Urine filter membrane photographed through a 4× microscope objective. The image covers about 1.5 × 1.1 mm of the membrane.
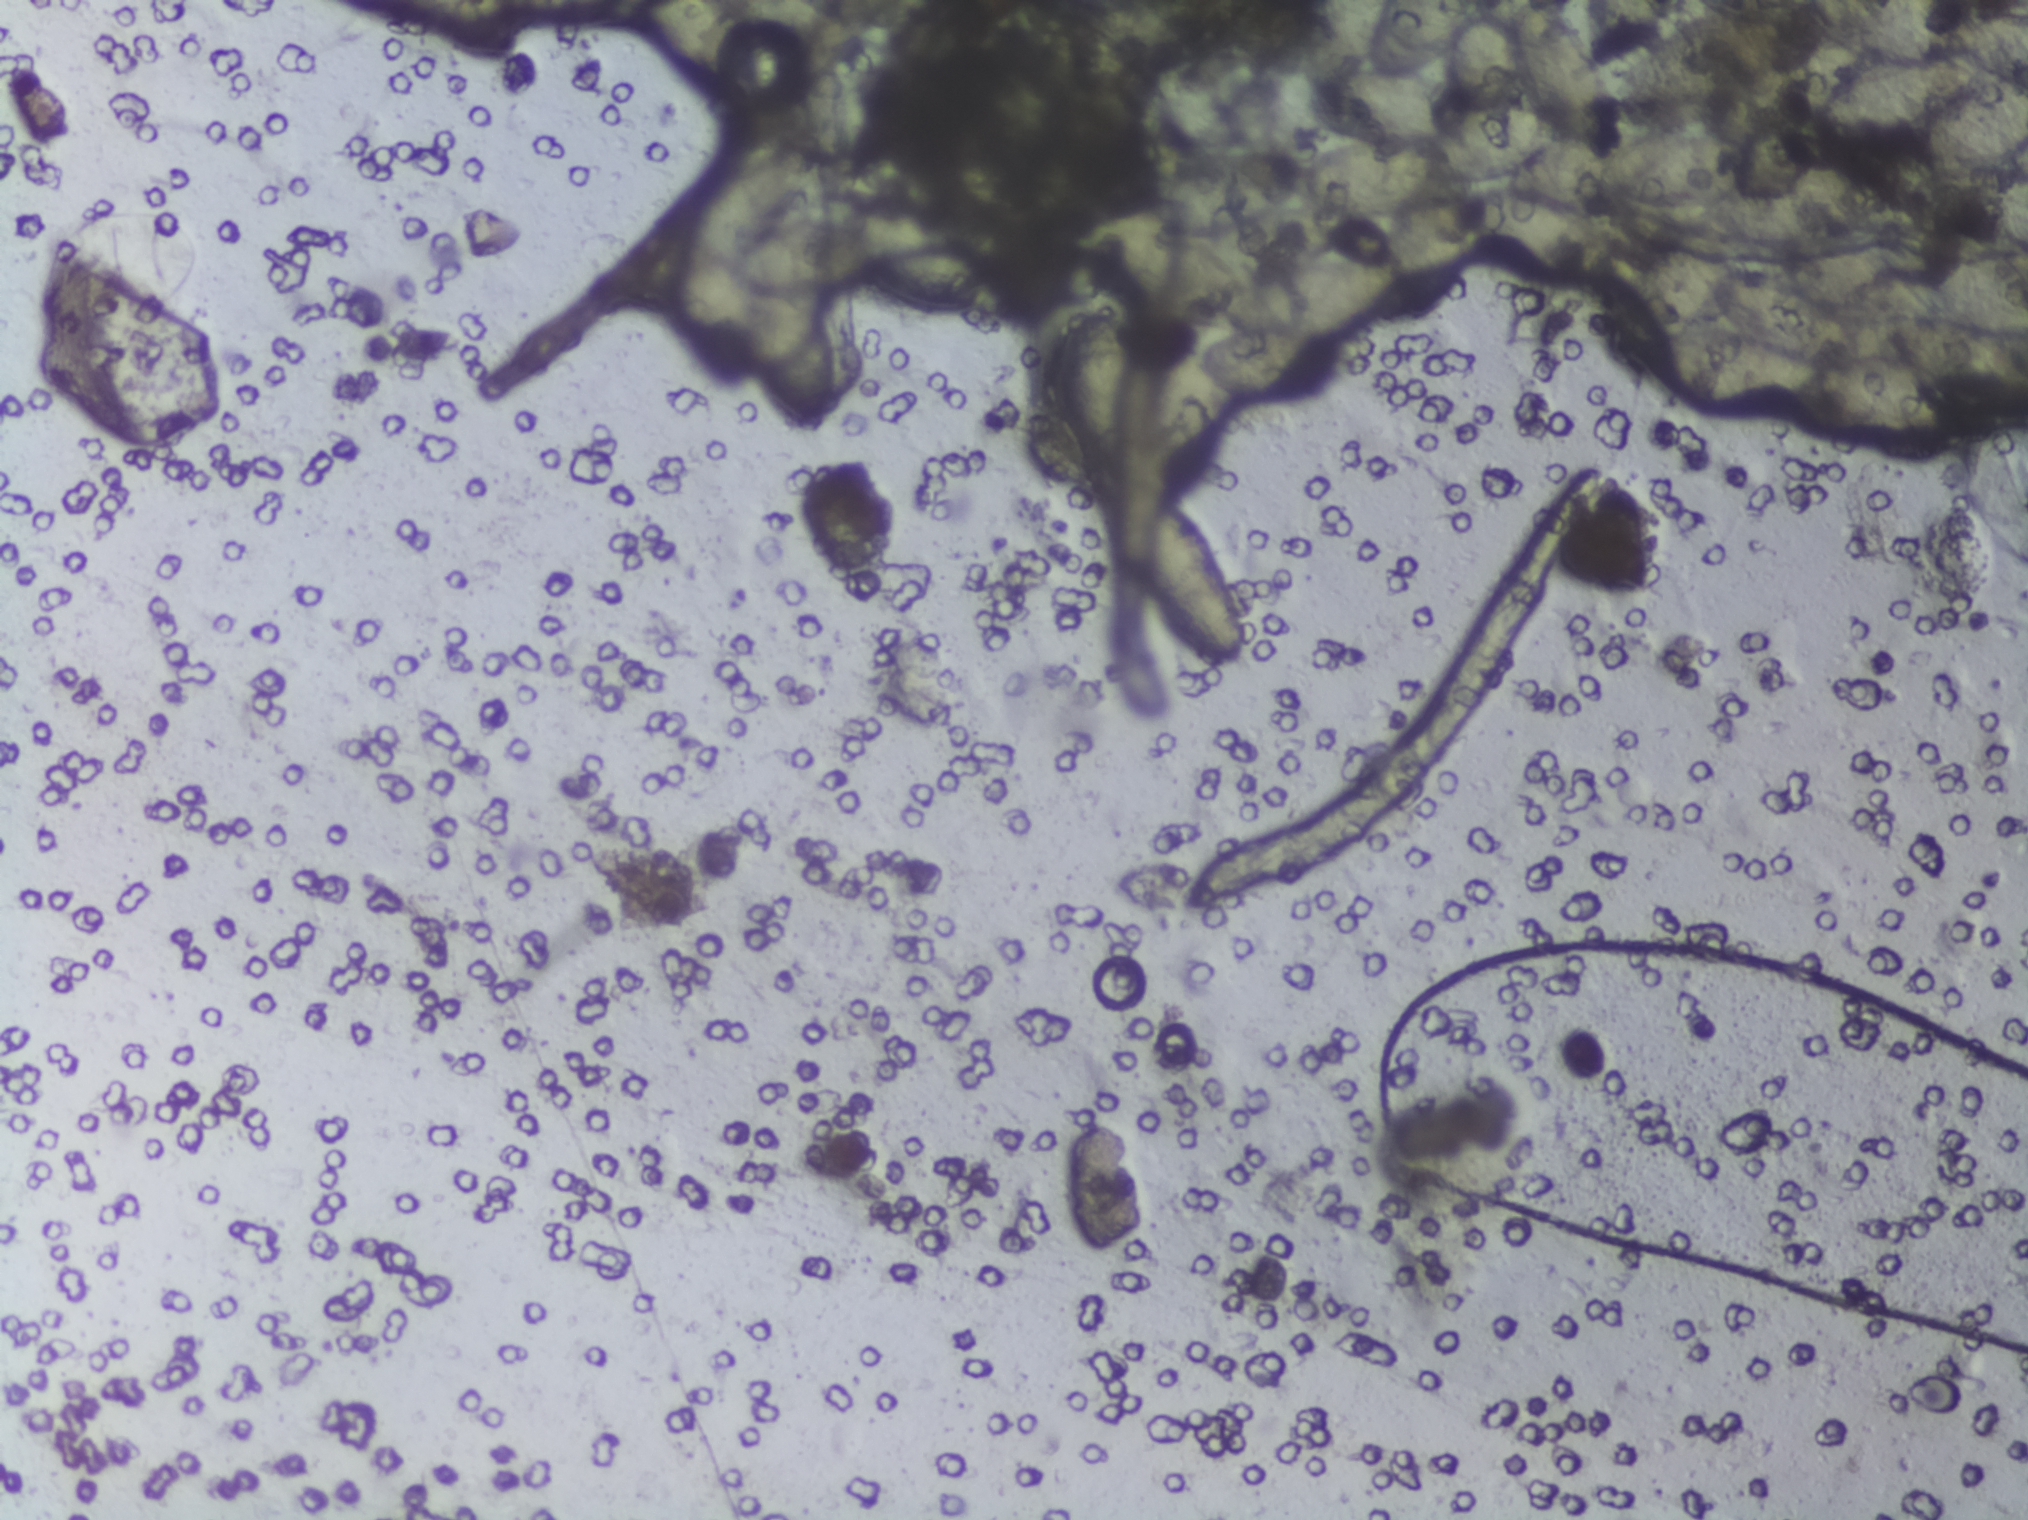
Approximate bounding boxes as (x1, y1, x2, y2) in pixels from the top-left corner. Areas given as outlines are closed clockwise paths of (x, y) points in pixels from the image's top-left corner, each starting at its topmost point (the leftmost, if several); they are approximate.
Findings: five areas outlined as Schistosoma eggs. Locations: box (392, 0, 521, 62) (reaching the top edge of the frame); outline (641, 0), (826, 3), (832, 28), (867, 84), (865, 133), (842, 168), (824, 168), (809, 156), (787, 203), (761, 224), (839, 220), (852, 204), (893, 197), (936, 216), (980, 261), (982, 292), (969, 306), (920, 302), (865, 278), (806, 300), (822, 313), (835, 351), (831, 416), (821, 431), (790, 419), (769, 398), (736, 330), (711, 339), (686, 333), (676, 295), (678, 252), (695, 203), (718, 171), (734, 165), (740, 133), (757, 107), (780, 91), (798, 90), (805, 99), (813, 57), (783, 61), (747, 43), (751, 83), (721, 83), (690, 67), (661, 40), (637, 11) (a cluster of eggs; reaching the top edge of the frame); box (1050, 307, 1136, 486); outline (1307, 0), (2027, 0), (2026, 77), (2001, 71), (2005, 78), (2027, 80), (2027, 423), (1982, 418), (1971, 430), (1938, 441), (1865, 441), (1797, 415), (1731, 419), (1689, 413), (1633, 364), (1628, 340), (1667, 329), (1642, 313), (1620, 277), (1595, 281), (1549, 274), (1486, 248), (1432, 281), (1398, 283), (1368, 320), (1339, 337), (1344, 372), (1324, 389), (1295, 402), (1235, 404), (1224, 427), (1187, 464), (1163, 473), (1156, 466), (1152, 410), (1166, 360), (1191, 326), (1117, 283), (1088, 247), (1088, 229), (1128, 205), (1165, 212), (1143, 169), (1157, 156), (1188, 150), (1282, 150), (1297, 156), (1340, 140), (1309, 119), (1307, 77), (1298, 54) (a cluster of eggs; reaching the top and right edges of the frame); box (1141, 502, 1251, 672). A single outlined area may contain several eggs.